Urine filtration membrane under a 4× objective, photographed by an automated digital microscope.
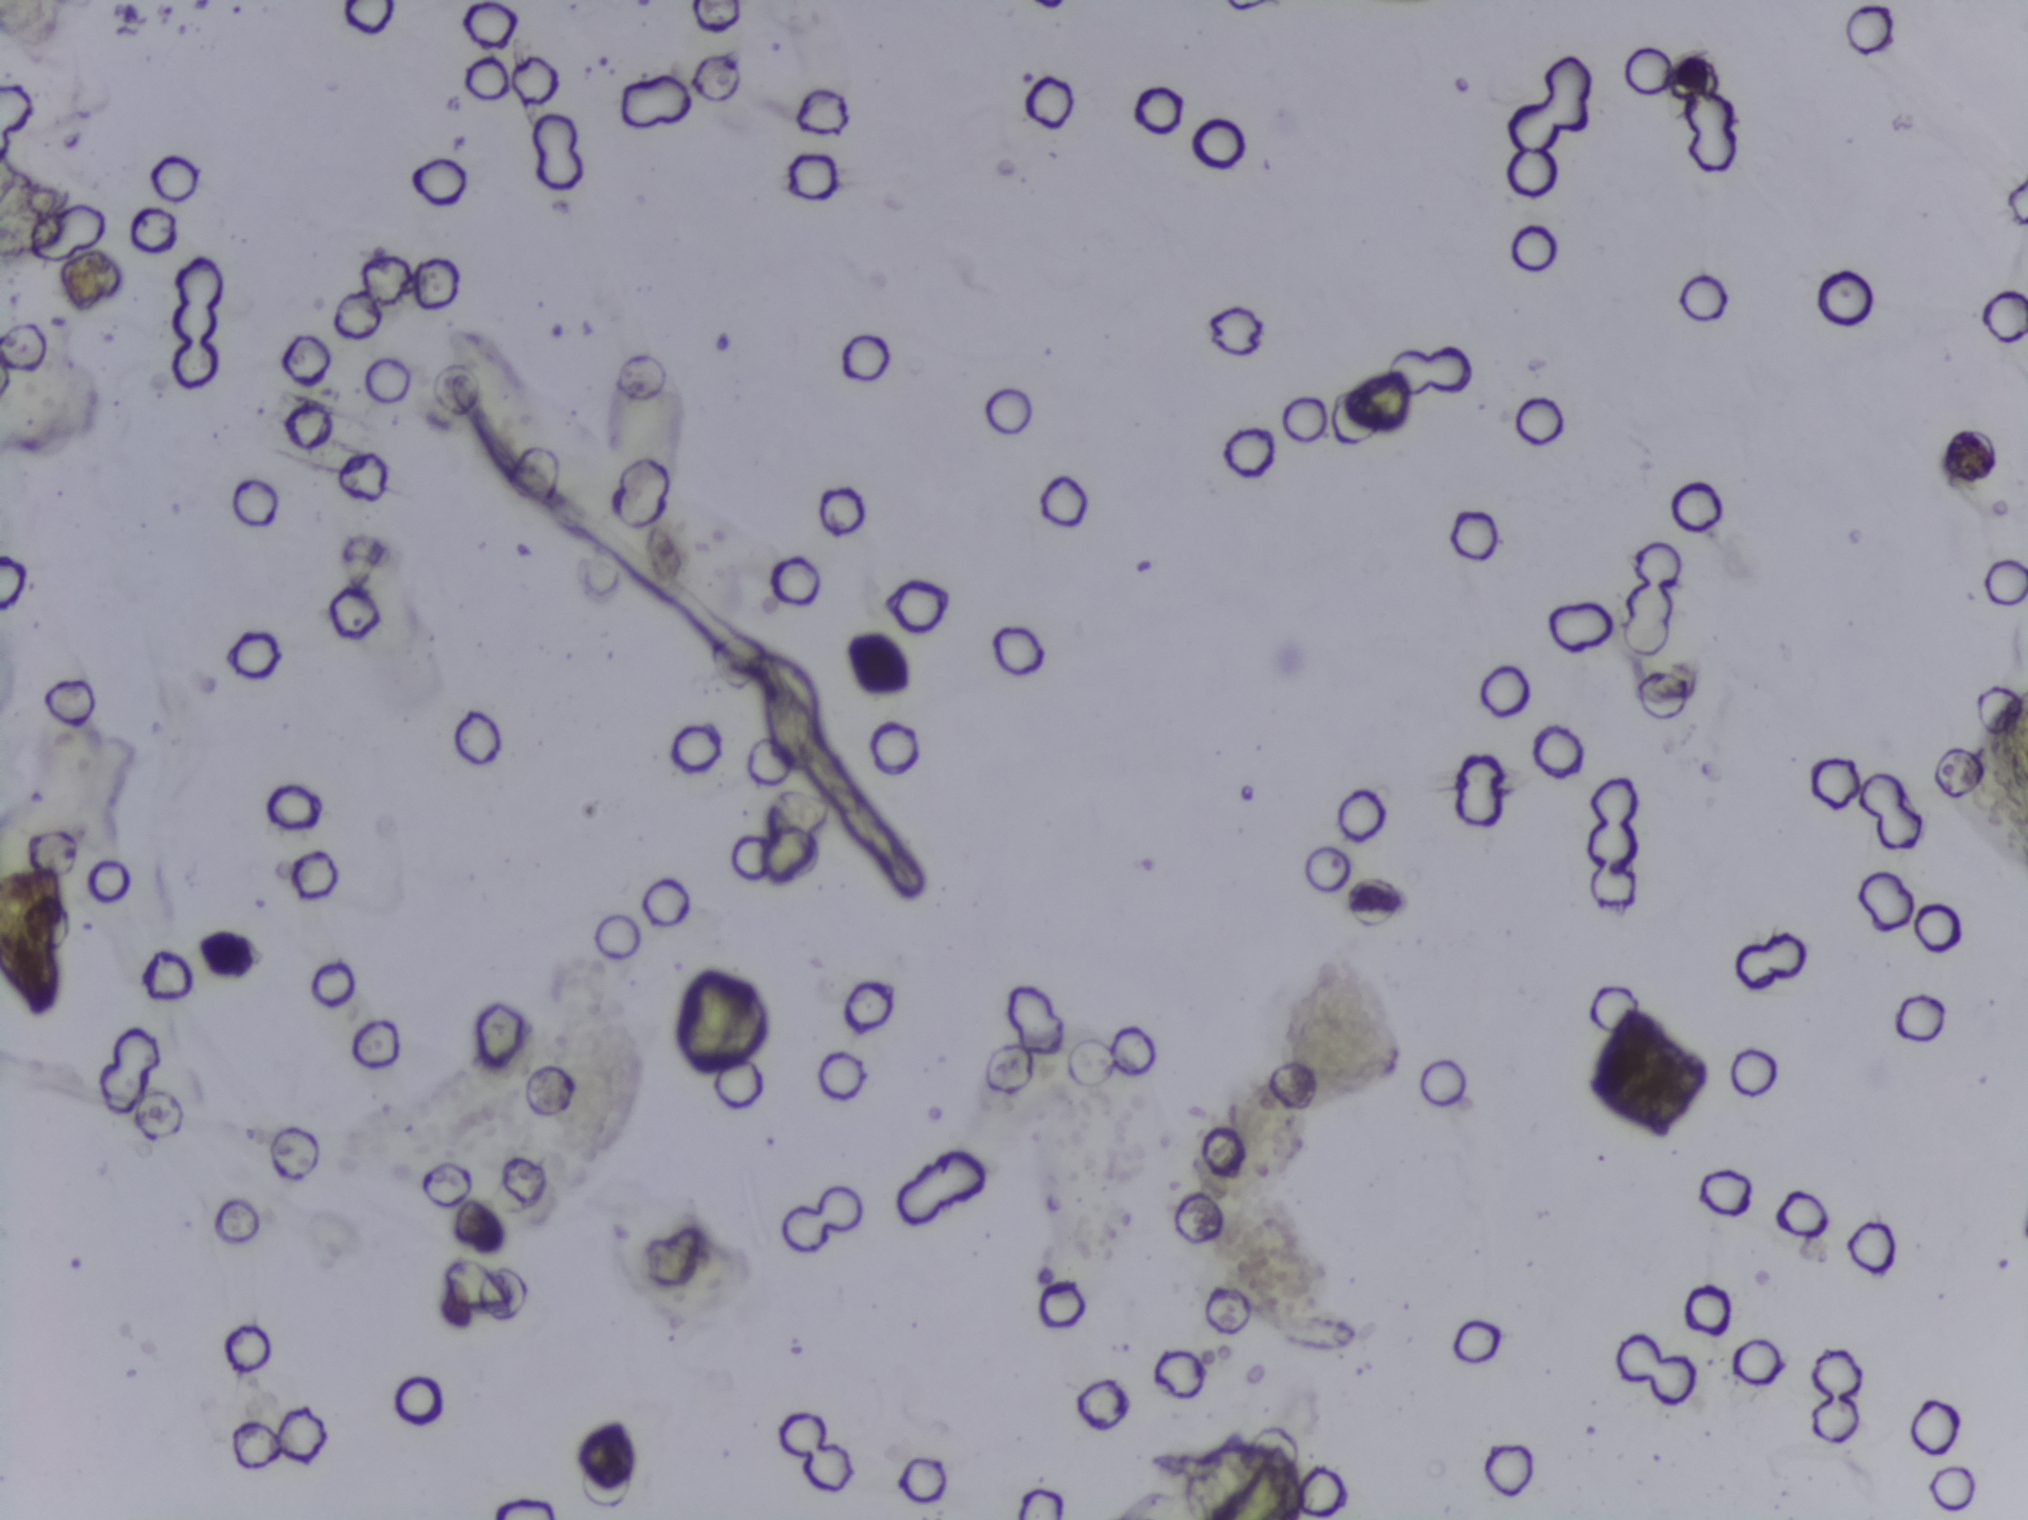
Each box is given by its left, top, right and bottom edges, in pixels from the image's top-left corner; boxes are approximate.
Schistosoma eggs: none outlined.